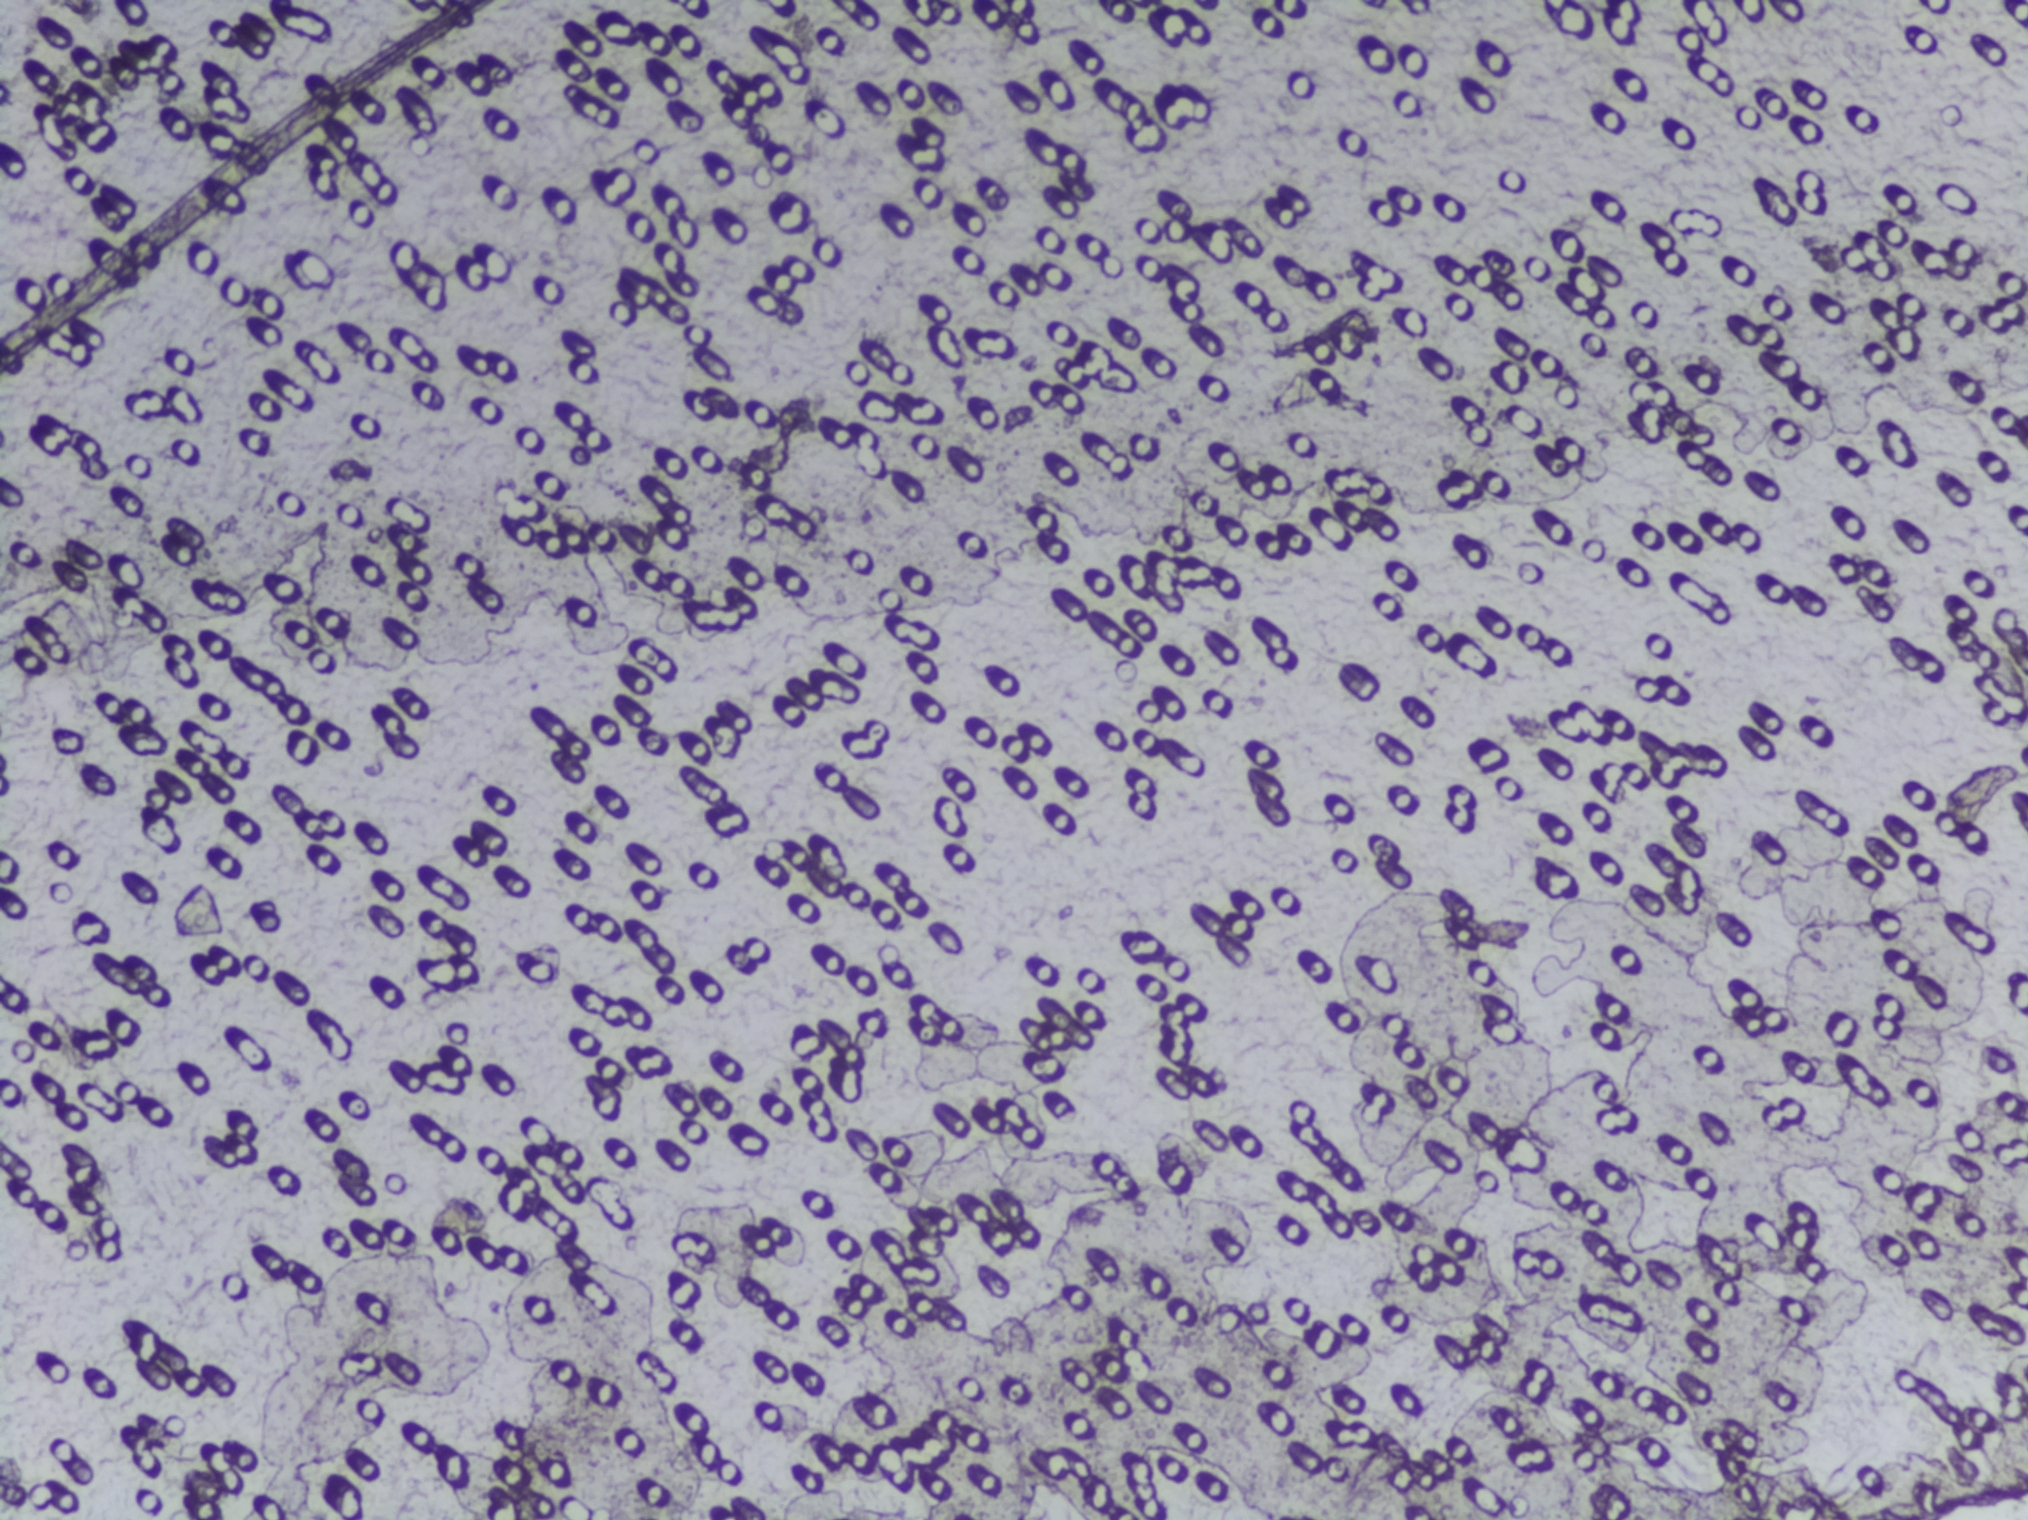
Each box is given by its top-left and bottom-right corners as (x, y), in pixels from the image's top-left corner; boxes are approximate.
No Schistosoma egg is outlined in this image's expert annotation.
Urine filtration membrane under a 4× objective, photographed by an automated digital microscope.